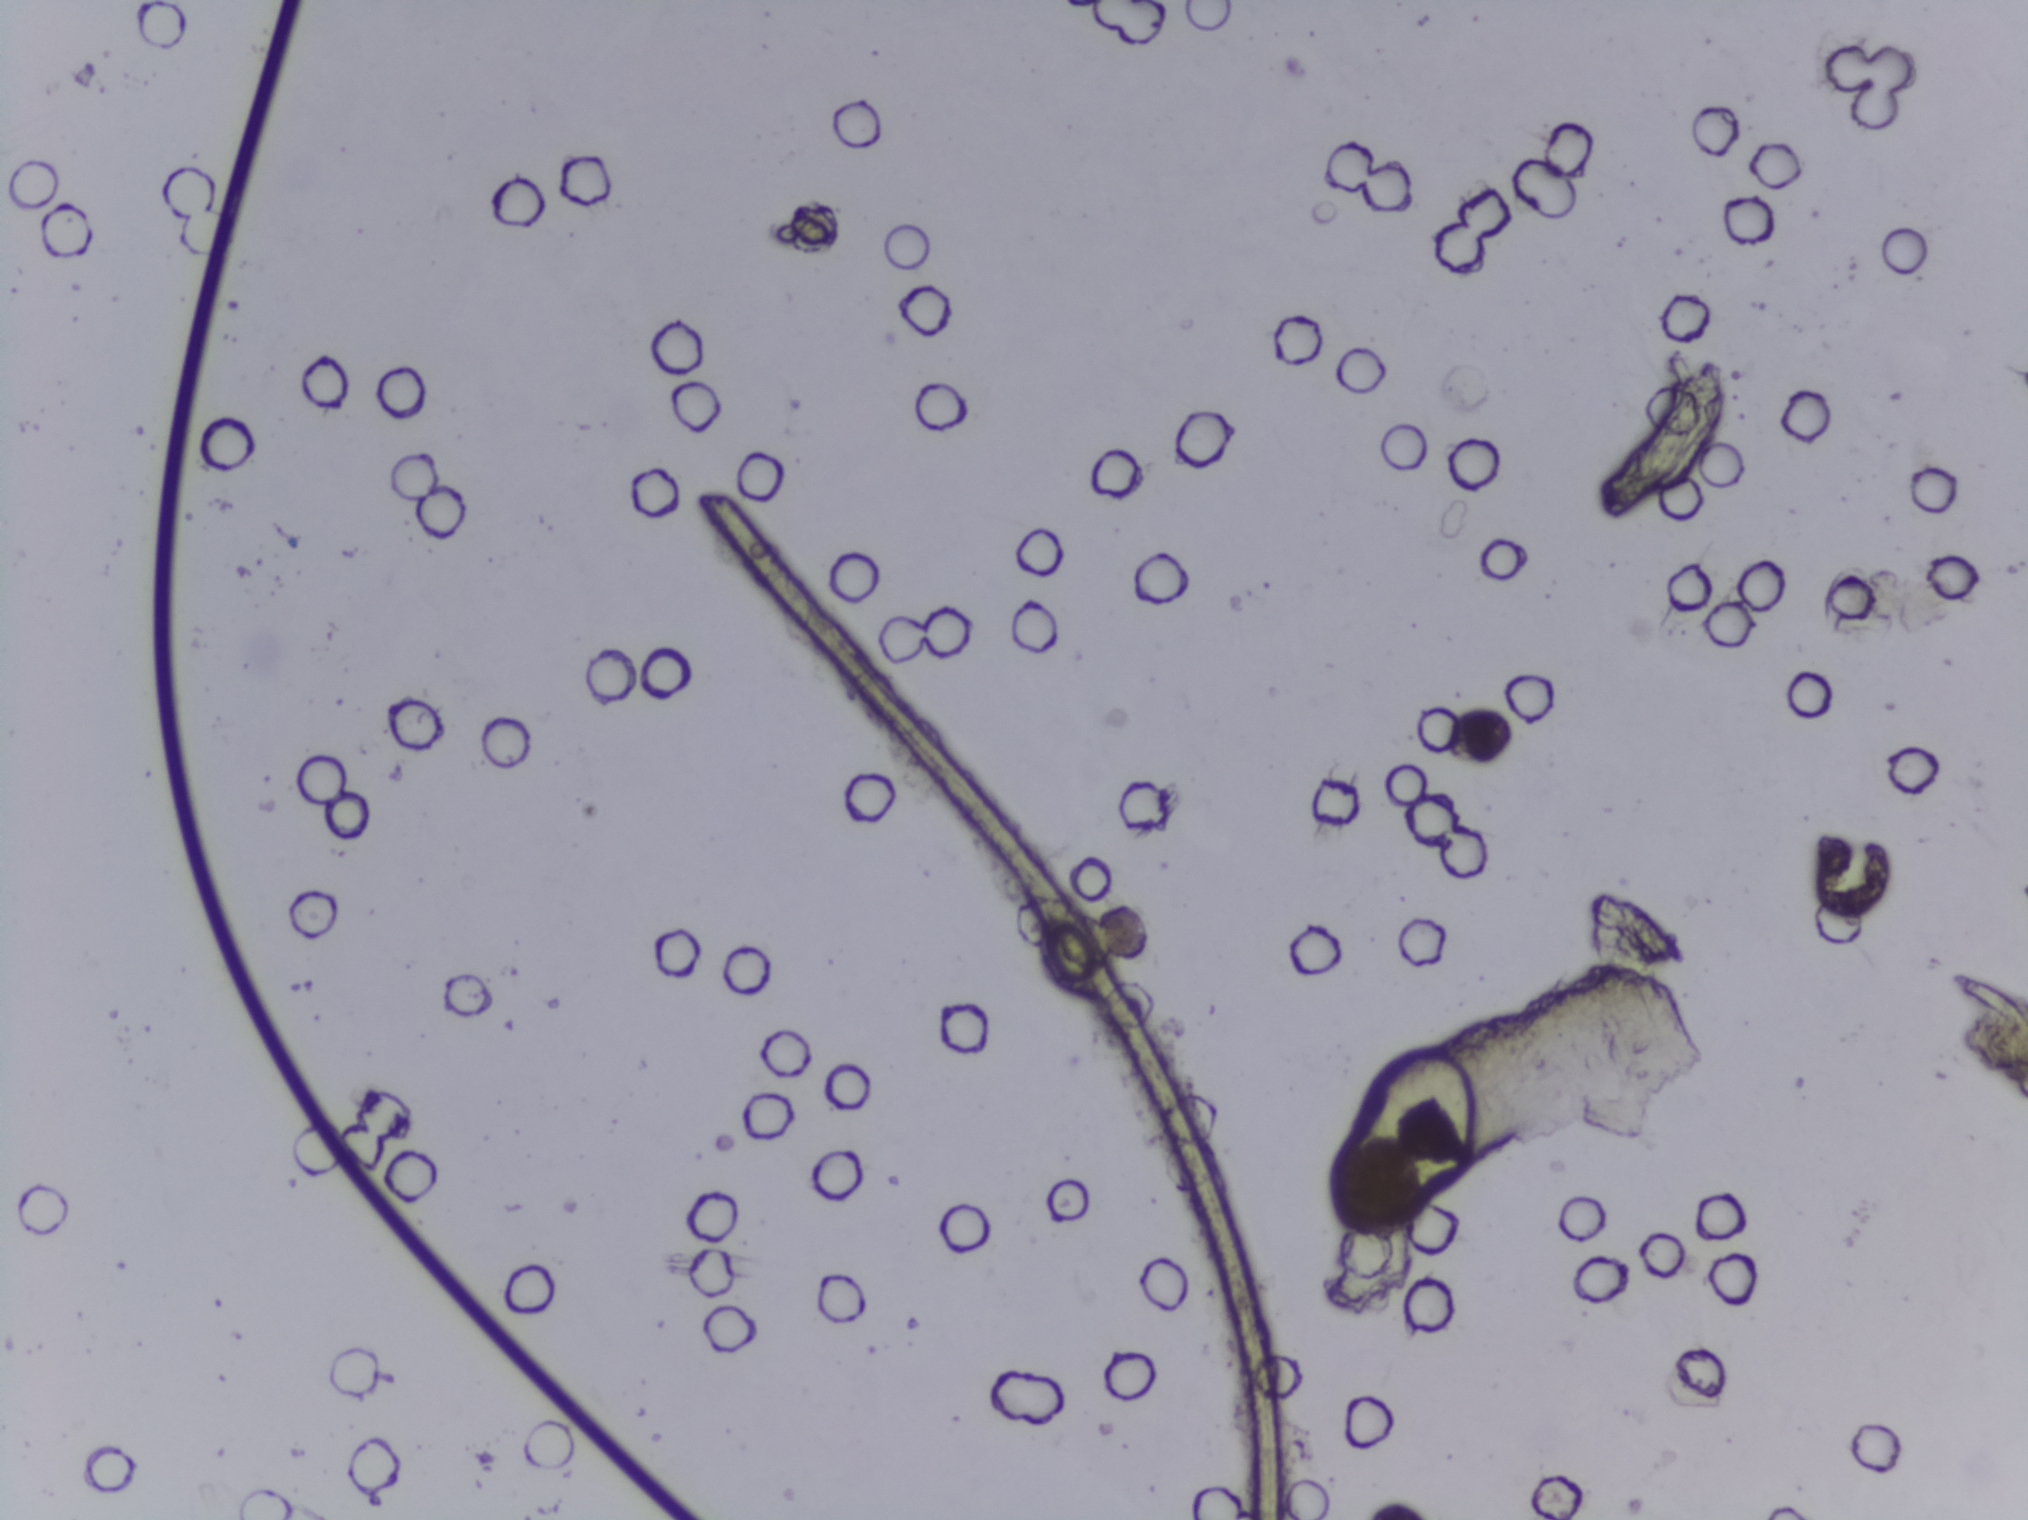
Photograph from an automated digital microscope: urine filter membrane, 4× objective. The image covers about 1.5 × 1.1 mm of the membrane.
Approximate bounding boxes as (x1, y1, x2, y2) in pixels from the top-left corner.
The expert annotation marks no Schistosoma egg in this field of view.